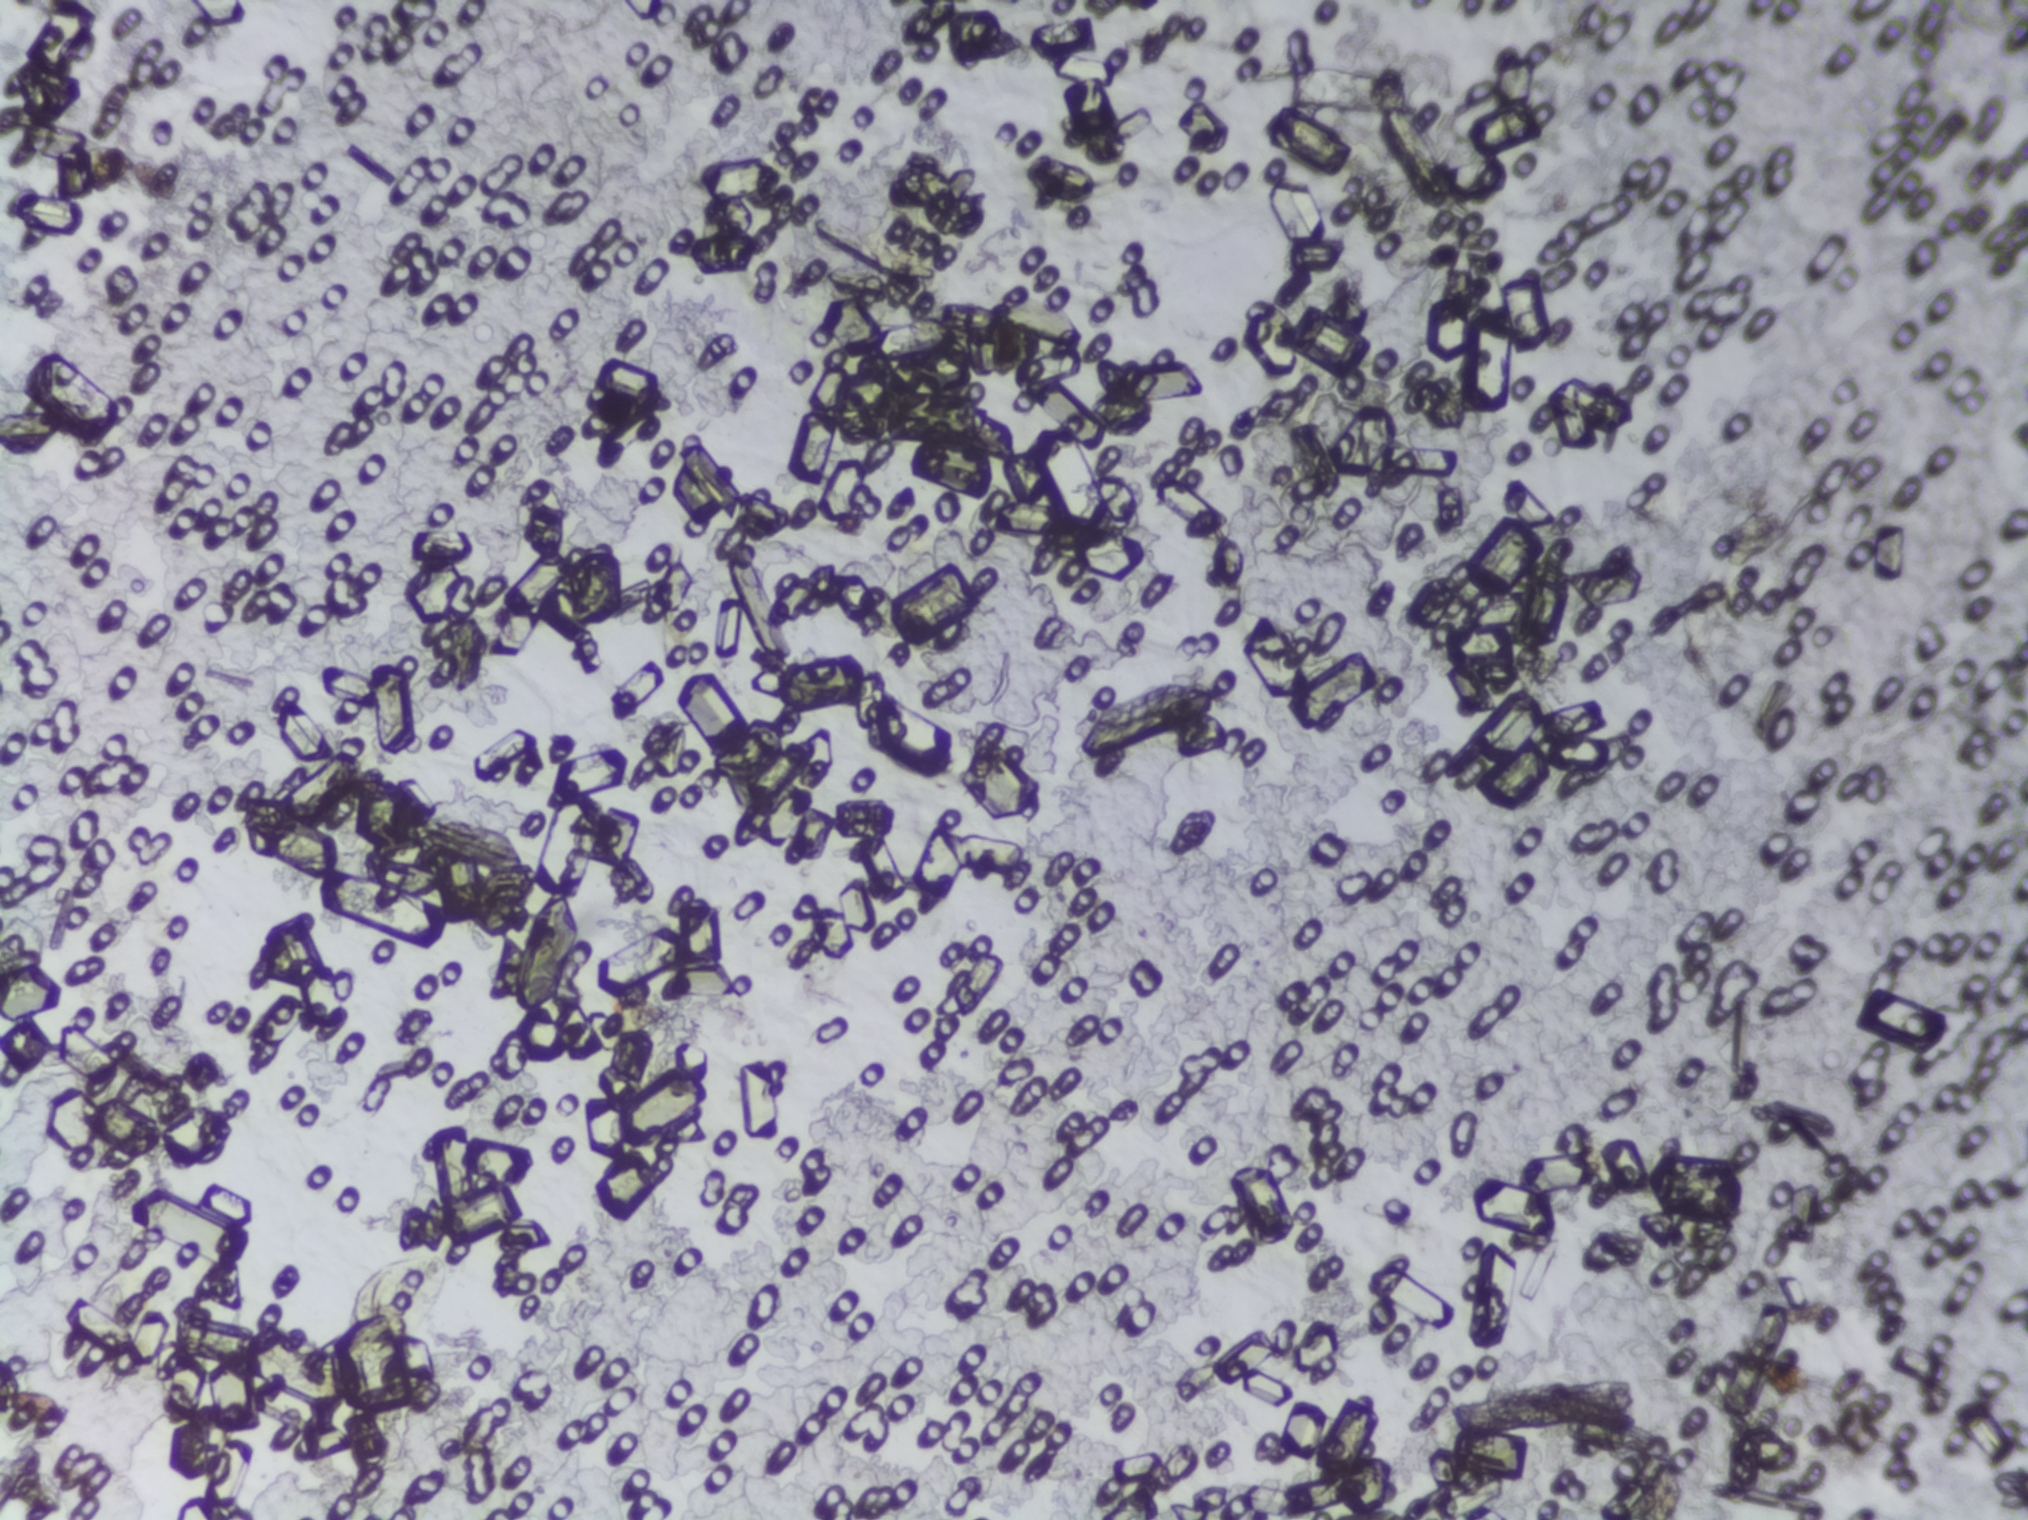
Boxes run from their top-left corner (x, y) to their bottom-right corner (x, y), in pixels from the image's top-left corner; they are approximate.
Schistosoma egg areas, outlined: (345, 1251) to (449, 1351). A single outlined area may contain several eggs.
Microscope photograph (4× objective) of a membrane that a urine sample was filtered through. The image covers about 1.5 × 1.1 mm of the membrane.